One field of view of a urine filter membrane, 4× objective, 2028 × 1520 pixels.
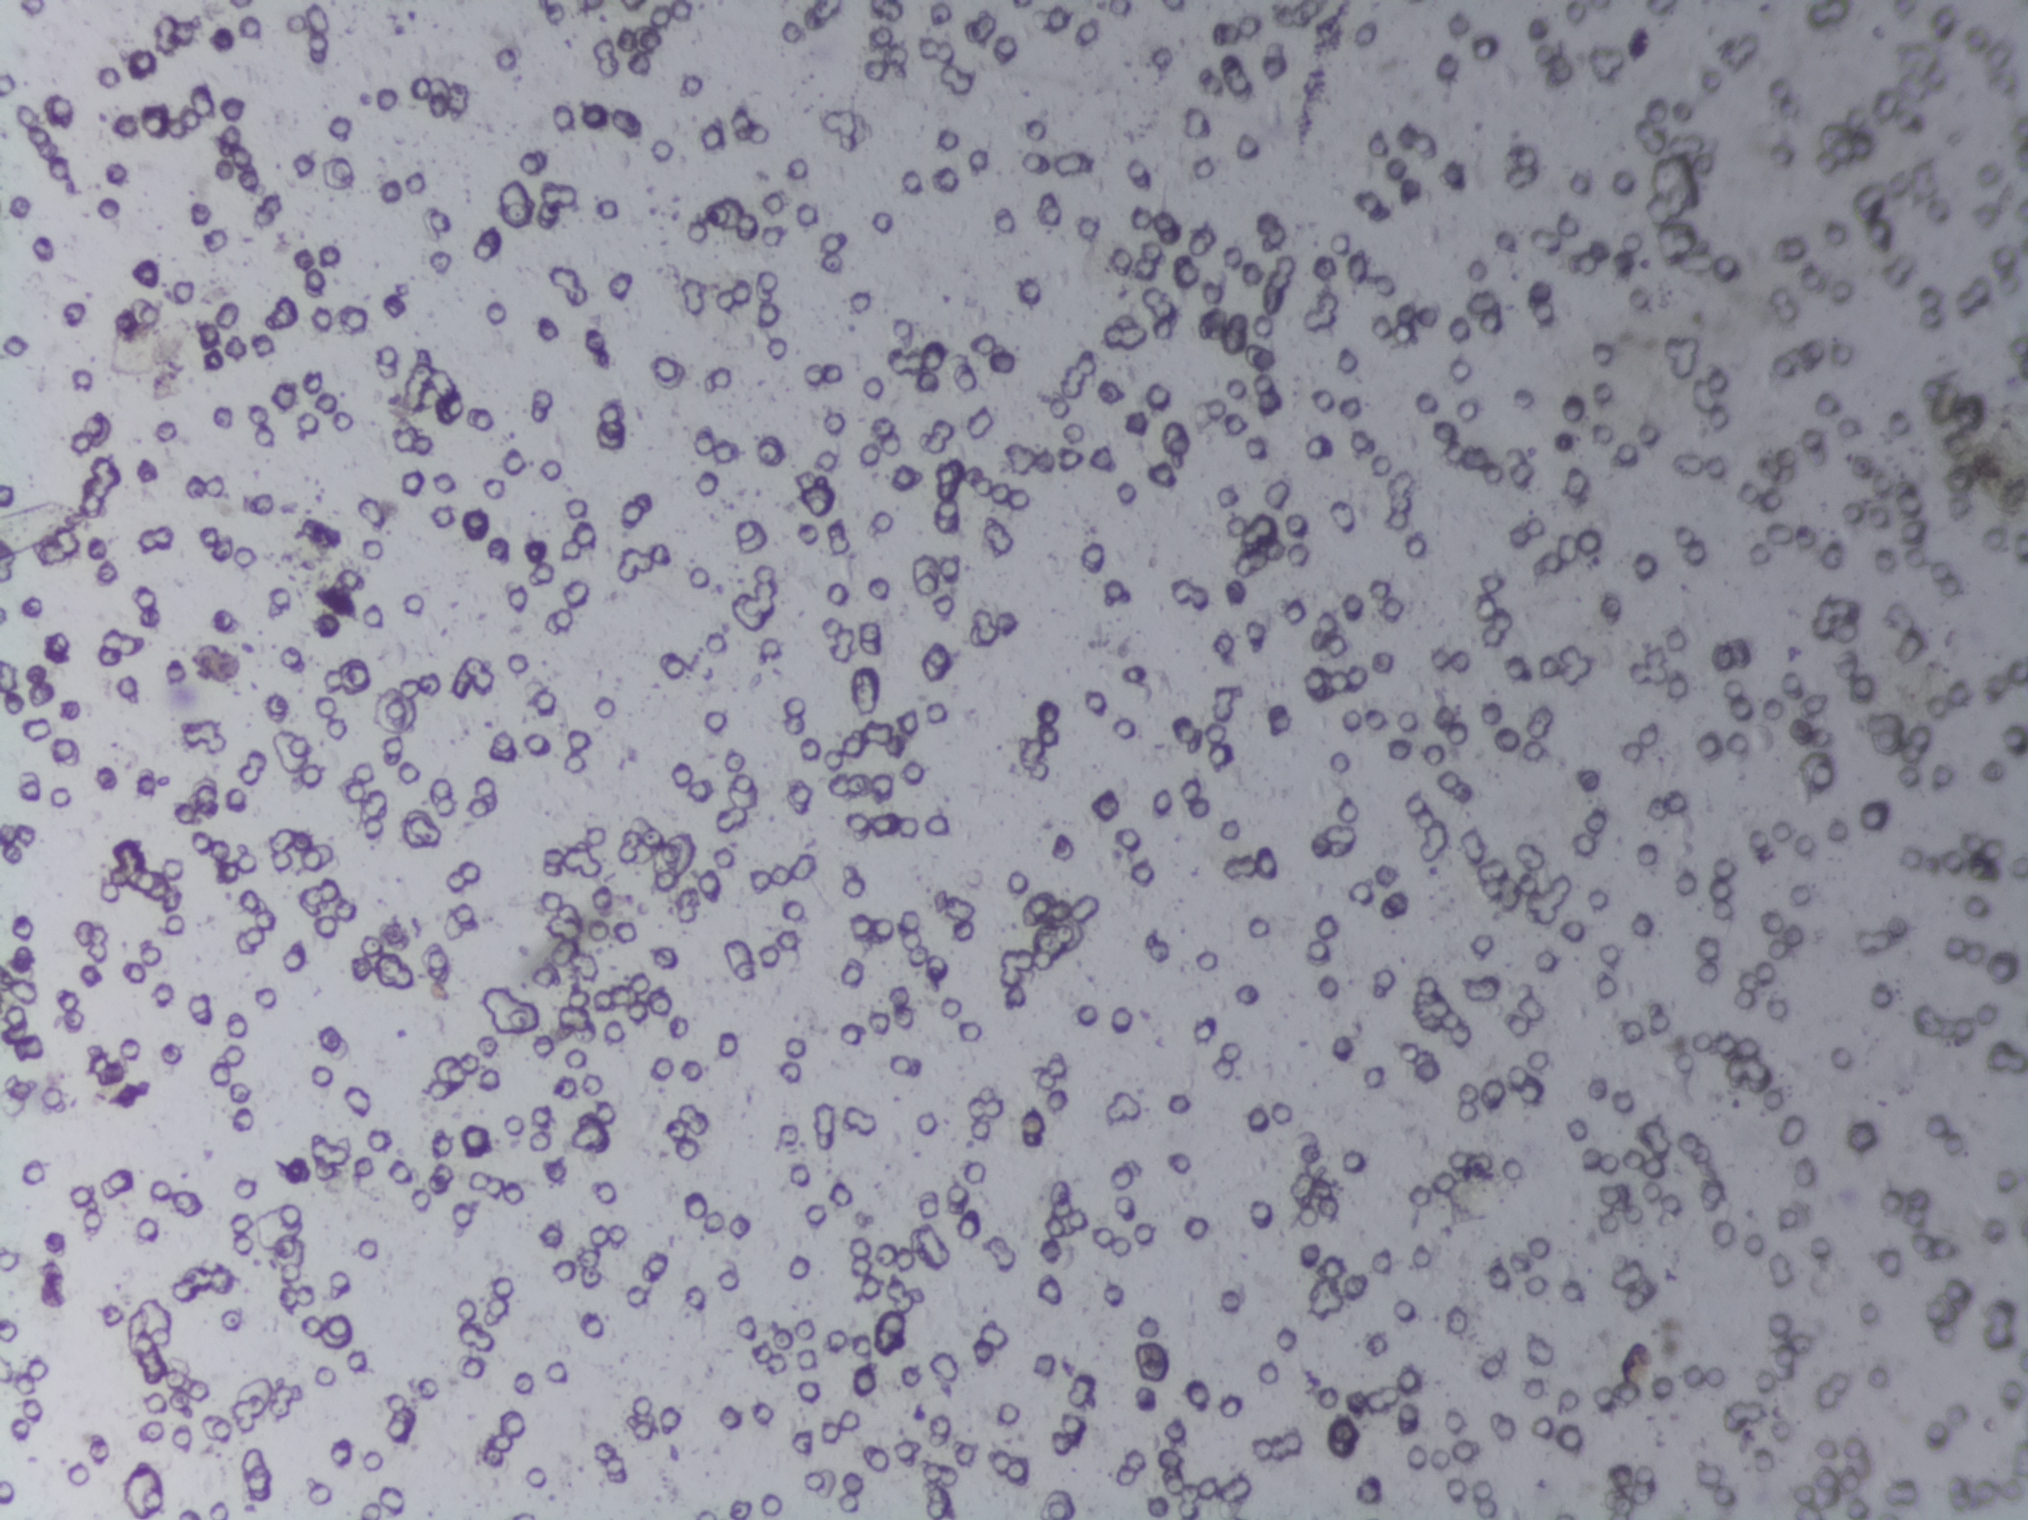
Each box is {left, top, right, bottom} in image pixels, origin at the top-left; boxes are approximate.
Schistosoma eggs: none outlined.